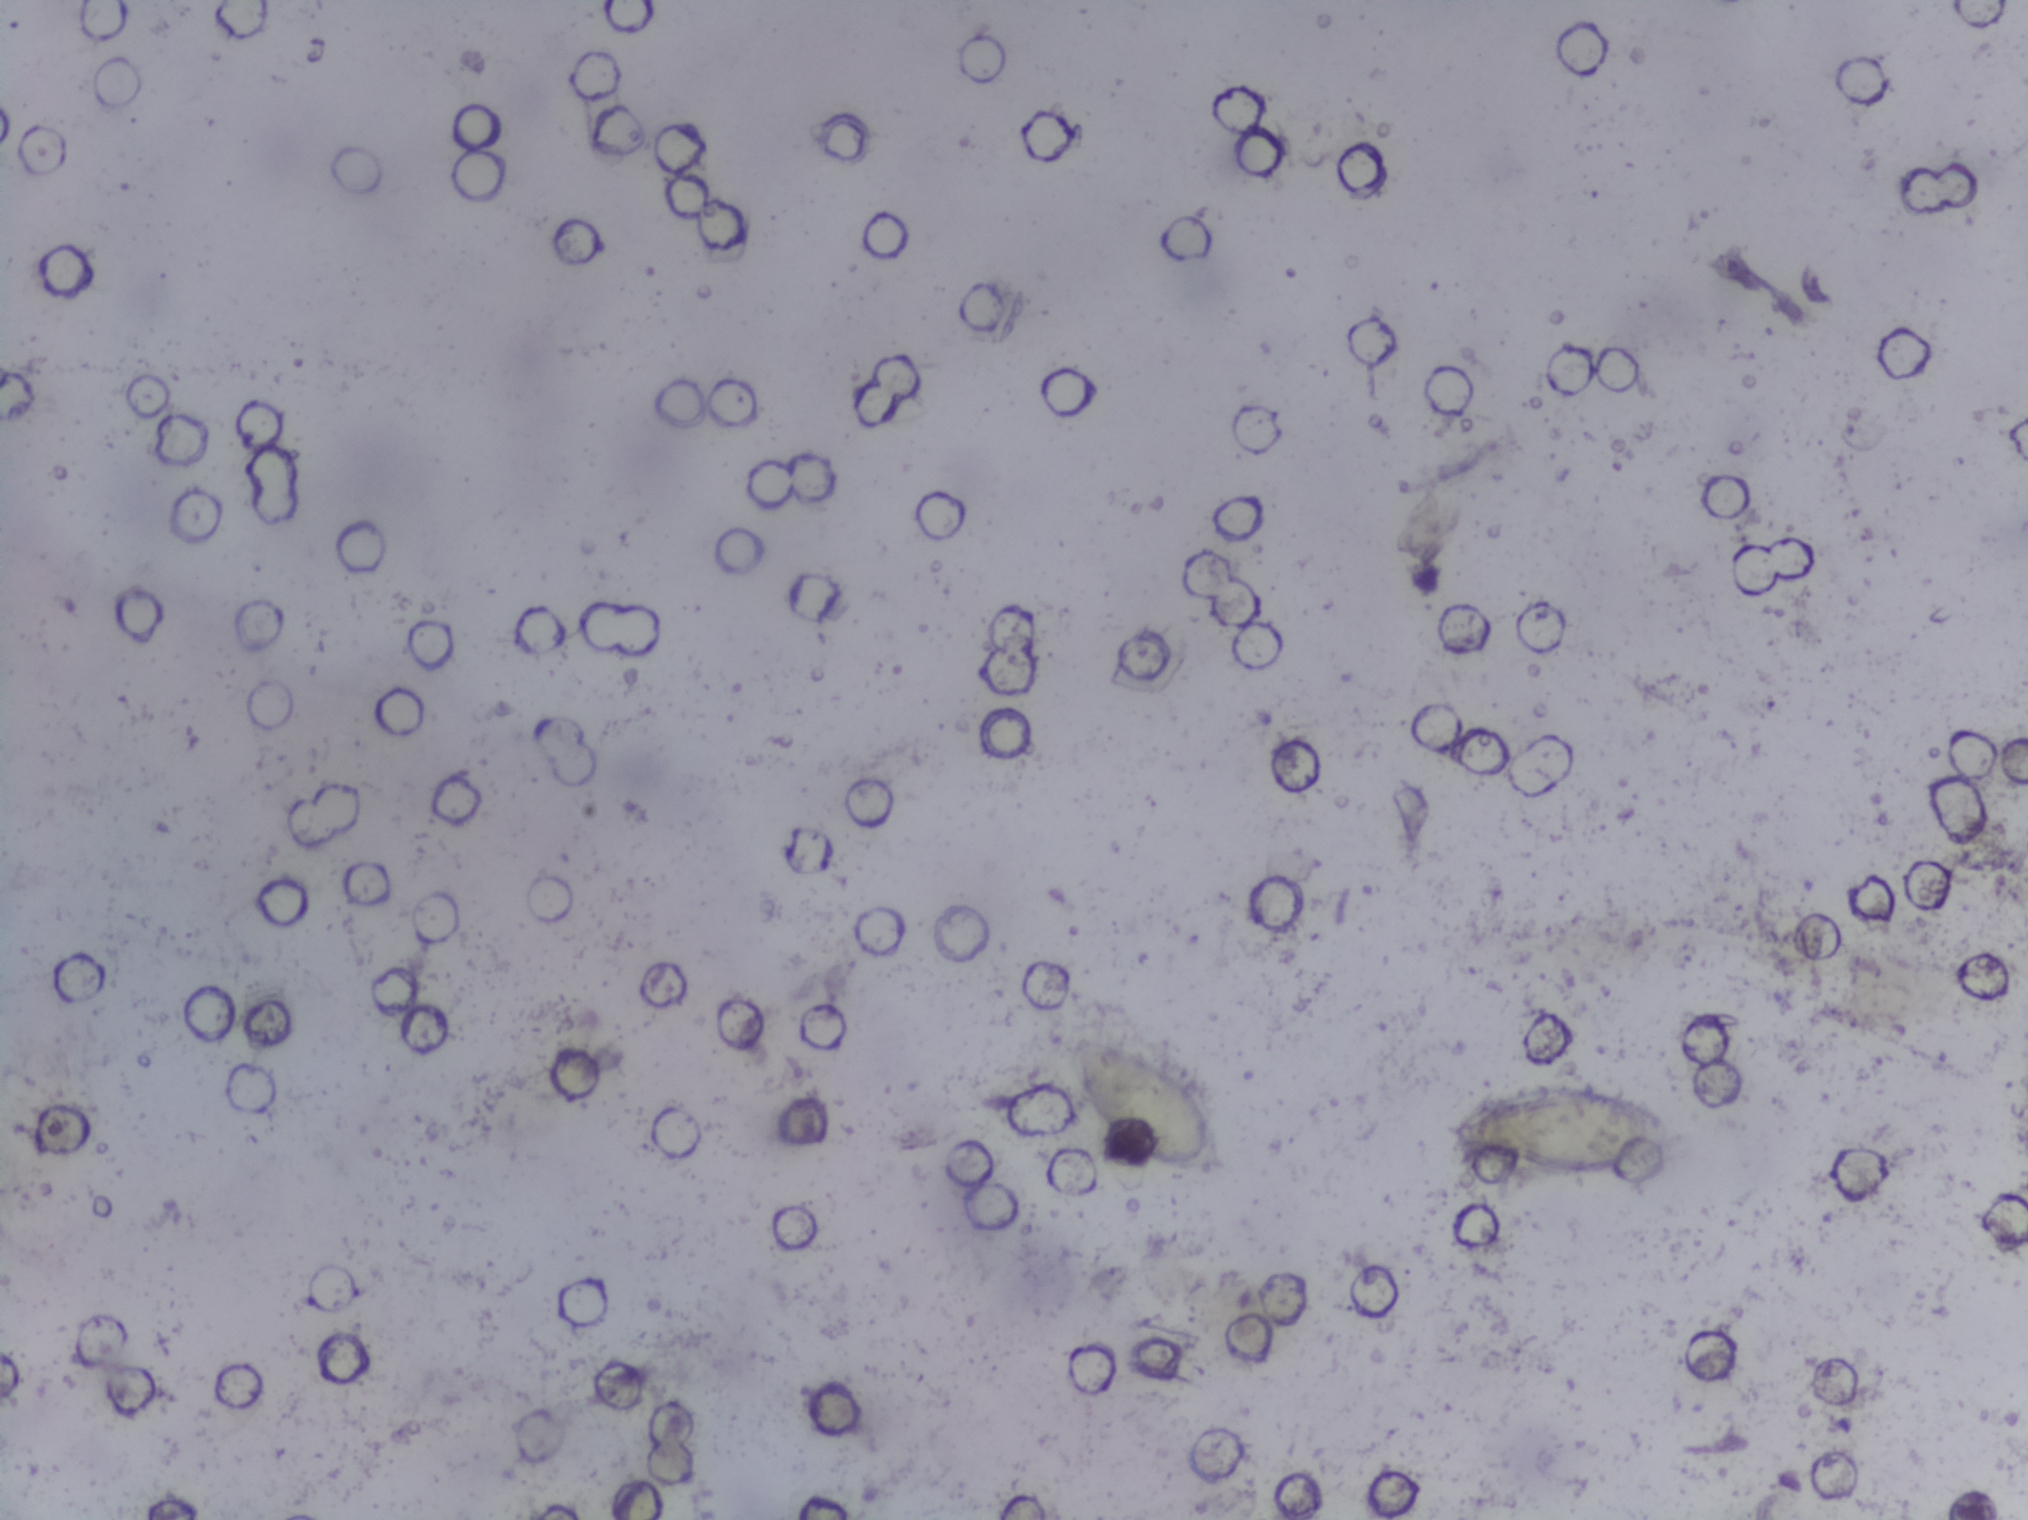
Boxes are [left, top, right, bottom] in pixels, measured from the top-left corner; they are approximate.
Findings: two areas outlined as Schistosoma eggs. Locations, left to right: [1069, 1037, 1230, 1175]; [1443, 1080, 1688, 1177]. About 1.0% of the image's pixels are marked (the marked pixels themselves, not the boxes around them). A single outlined area may contain several eggs.
Microscope photograph (4× objective) of a membrane that a urine sample was filtered through.